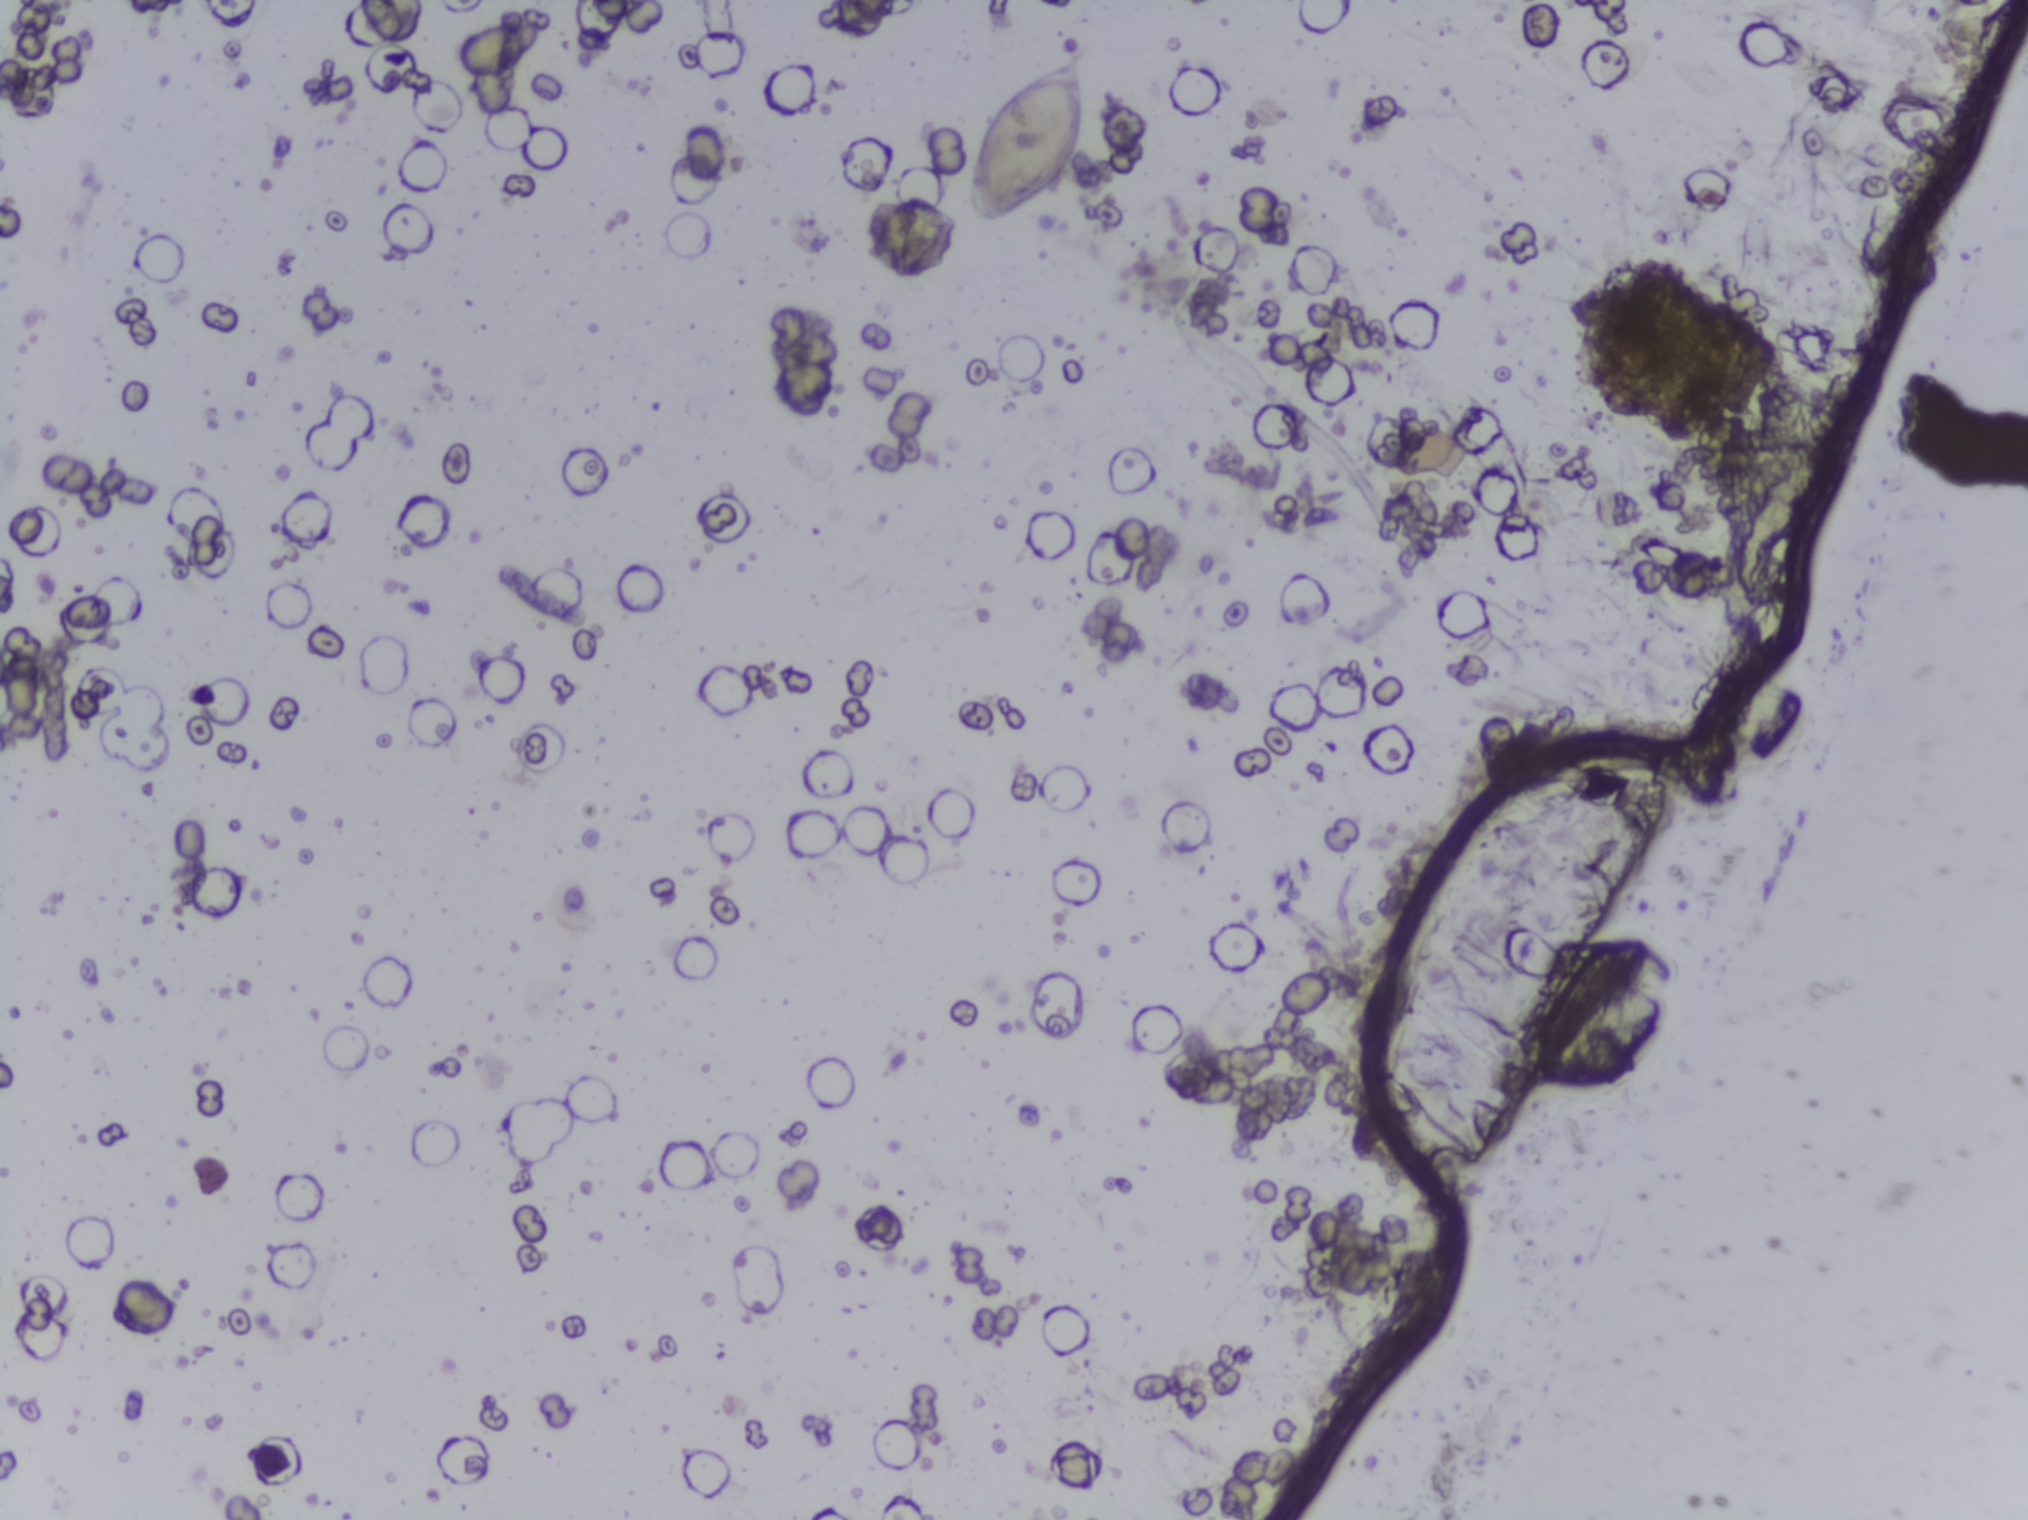
Microscope photograph (4× objective) of a membrane that a urine sample was filtered through. The image covers about 1.5 × 1.1 mm of the membrane.
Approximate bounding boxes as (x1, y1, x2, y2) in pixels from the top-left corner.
Areas outlined as Schistosoma eggs: (964, 47, 1092, 234). Eggs that touch can end up inside the same outlined area.